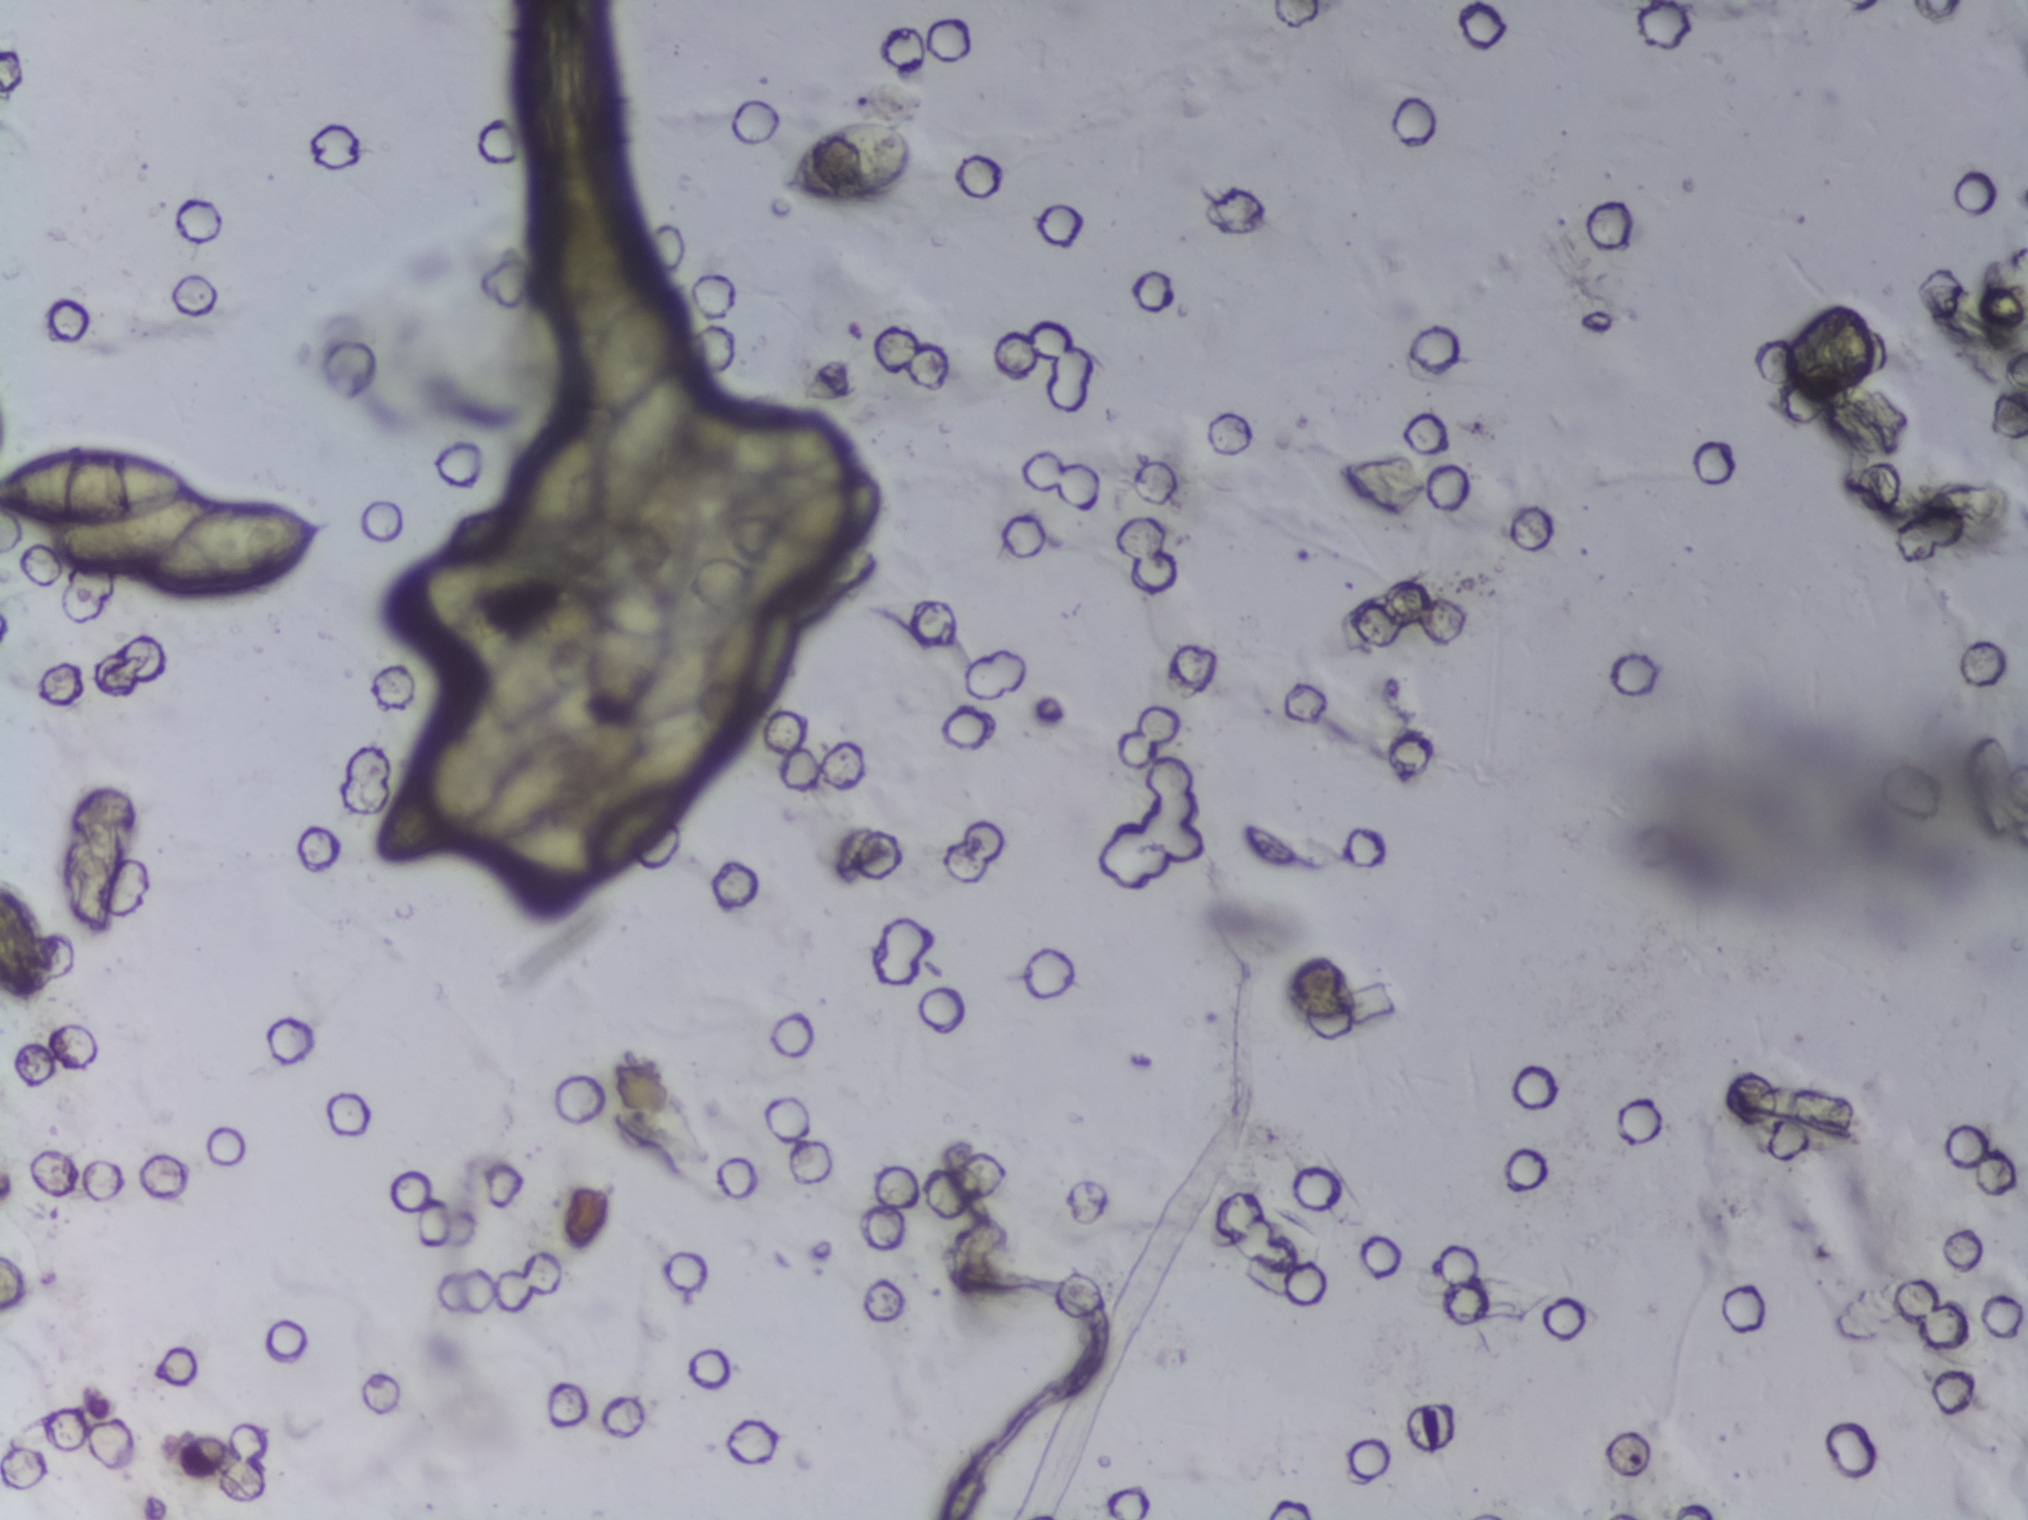
One field of view of a urine filter membrane, 4× objective, 2028 × 1520 pixels.
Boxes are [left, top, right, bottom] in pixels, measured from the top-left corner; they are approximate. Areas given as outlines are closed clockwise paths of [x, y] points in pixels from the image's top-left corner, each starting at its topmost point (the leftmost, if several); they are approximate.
Areas outlined as Schistosoma eggs: box [0, 446, 330, 598] (reaching the left edge of the frame); outline [632, 571], [654, 577], [666, 602], [667, 643], [649, 688], [630, 714], [610, 718], [591, 705], [584, 674], [519, 723], [527, 738], [589, 723], [621, 723], [636, 733], [643, 719], [728, 696], [757, 698], [761, 724], [718, 763], [614, 793], [605, 777], [563, 813], [580, 823], [589, 843], [578, 908], [570, 918], [542, 922], [527, 913], [505, 870], [502, 845], [468, 849], [463, 843], [412, 864], [391, 865], [381, 838], [393, 813], [418, 776], [429, 743], [479, 727], [481, 688], [507, 635], [549, 605], [593, 605], [617, 574] (a cluster of eggs); box [386, 555, 484, 633]; box [576, 289, 713, 526]; box [740, 474, 890, 613]. The marked pixels themselves, not the boxes and the outline around them, cover about 4.1% of the image. A single outlined area may contain several eggs.